Photograph from an automated digital microscope: urine filter membrane, 4× objective.
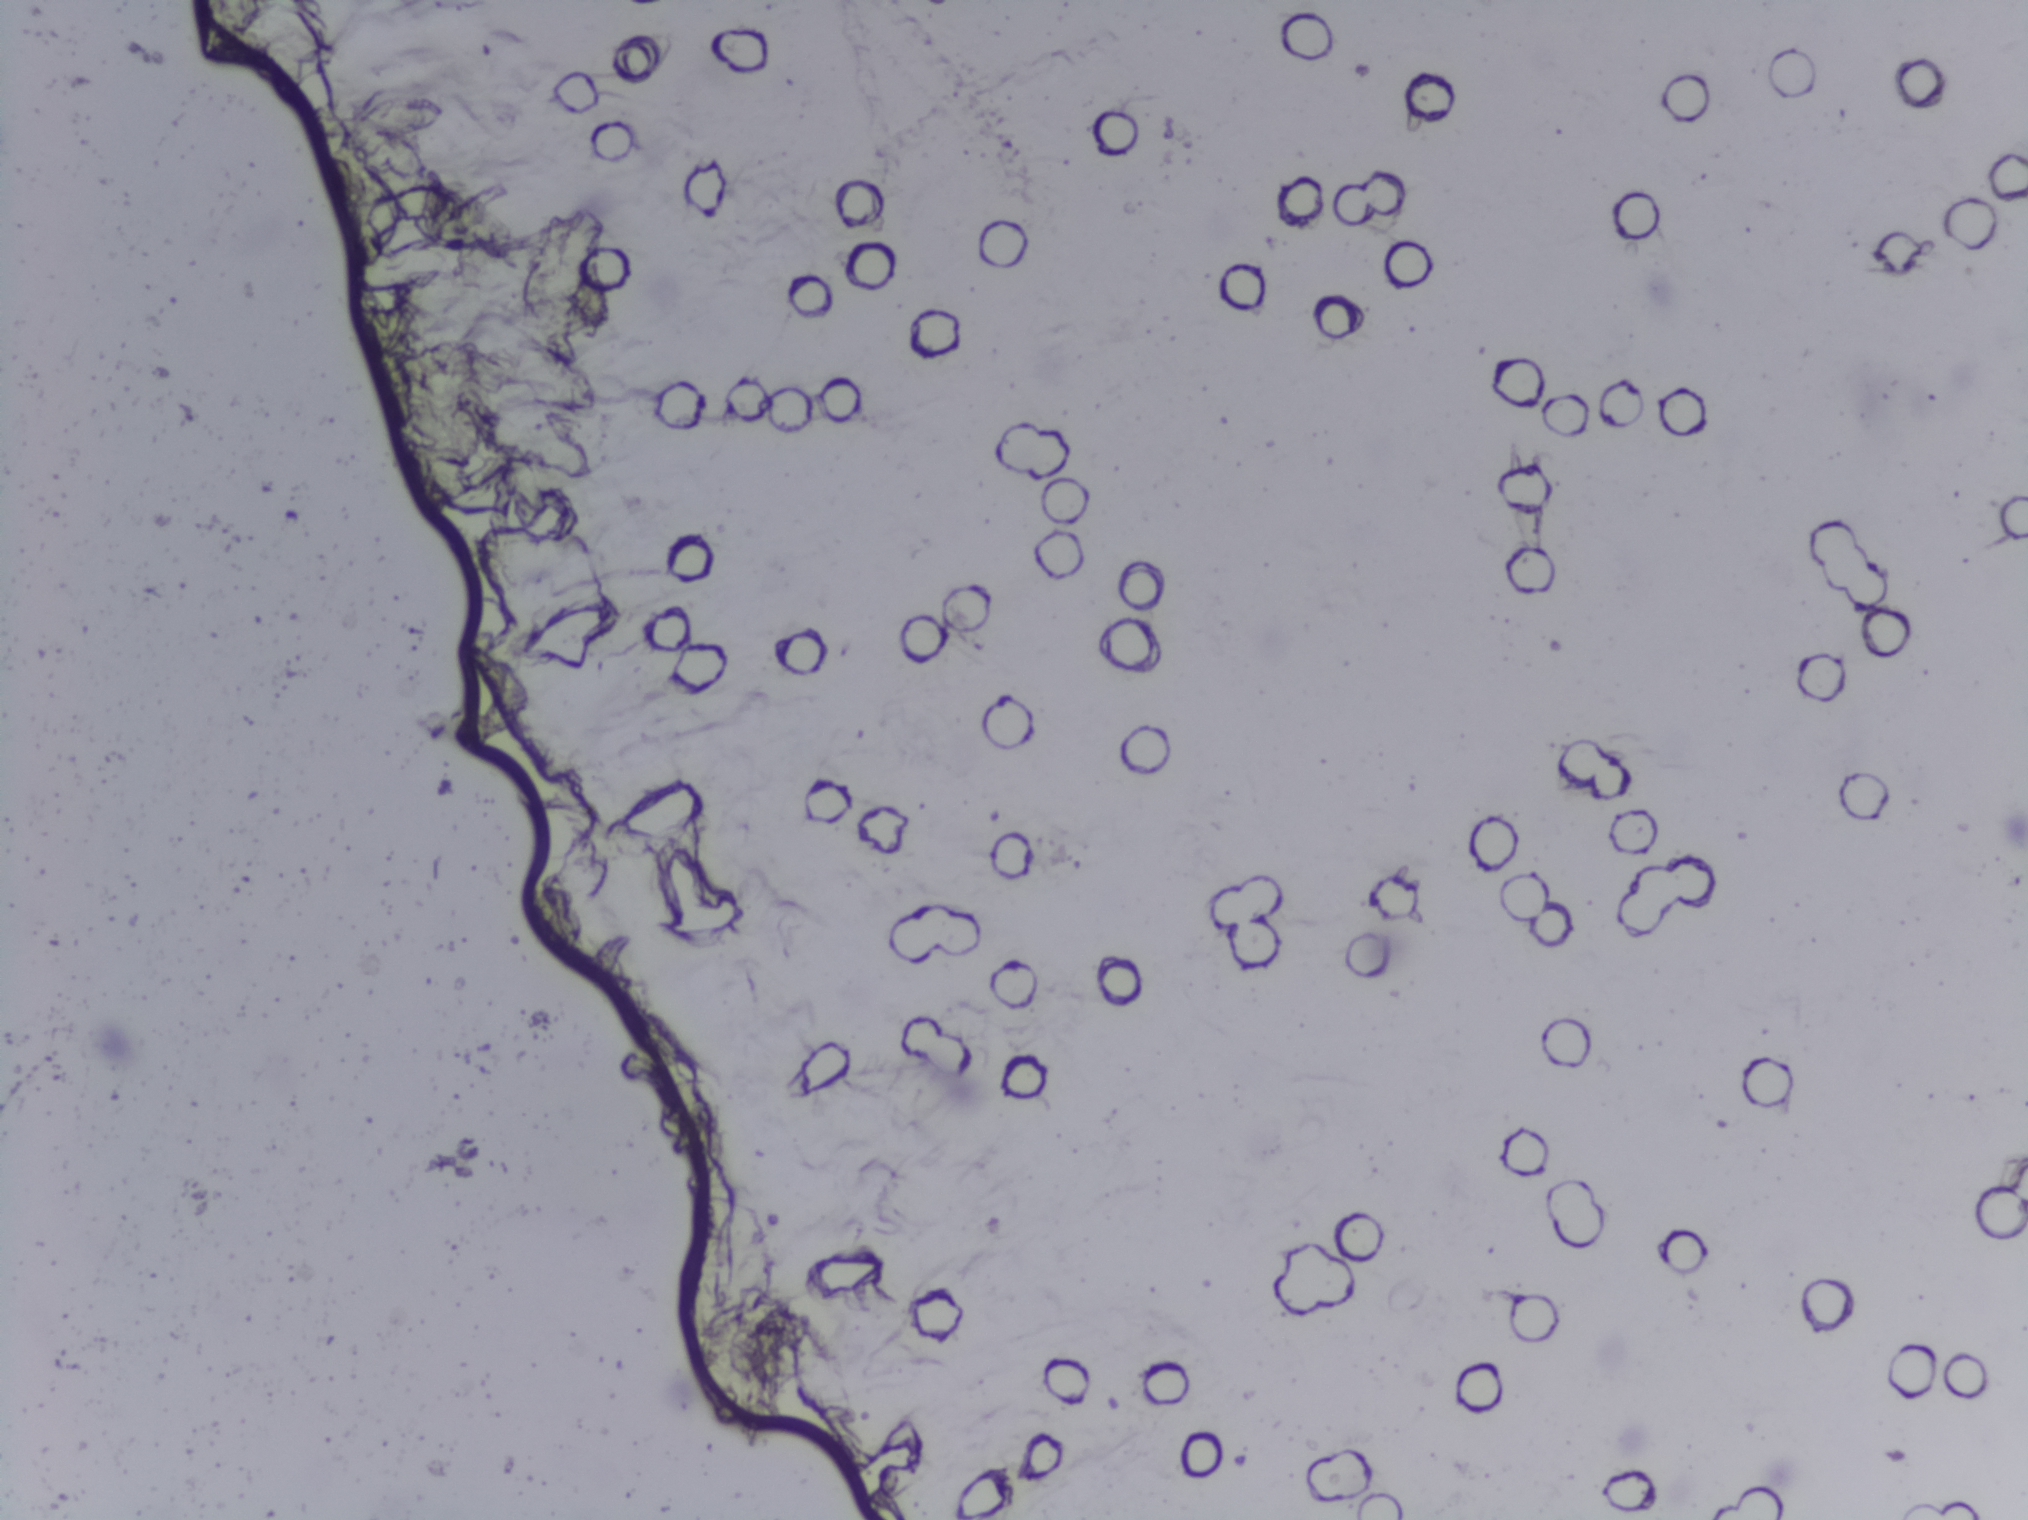
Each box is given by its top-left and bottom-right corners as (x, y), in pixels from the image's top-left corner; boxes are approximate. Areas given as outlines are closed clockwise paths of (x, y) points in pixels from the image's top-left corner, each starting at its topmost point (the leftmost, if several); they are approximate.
No Schistosoma egg is outlined in this image's expert annotation.